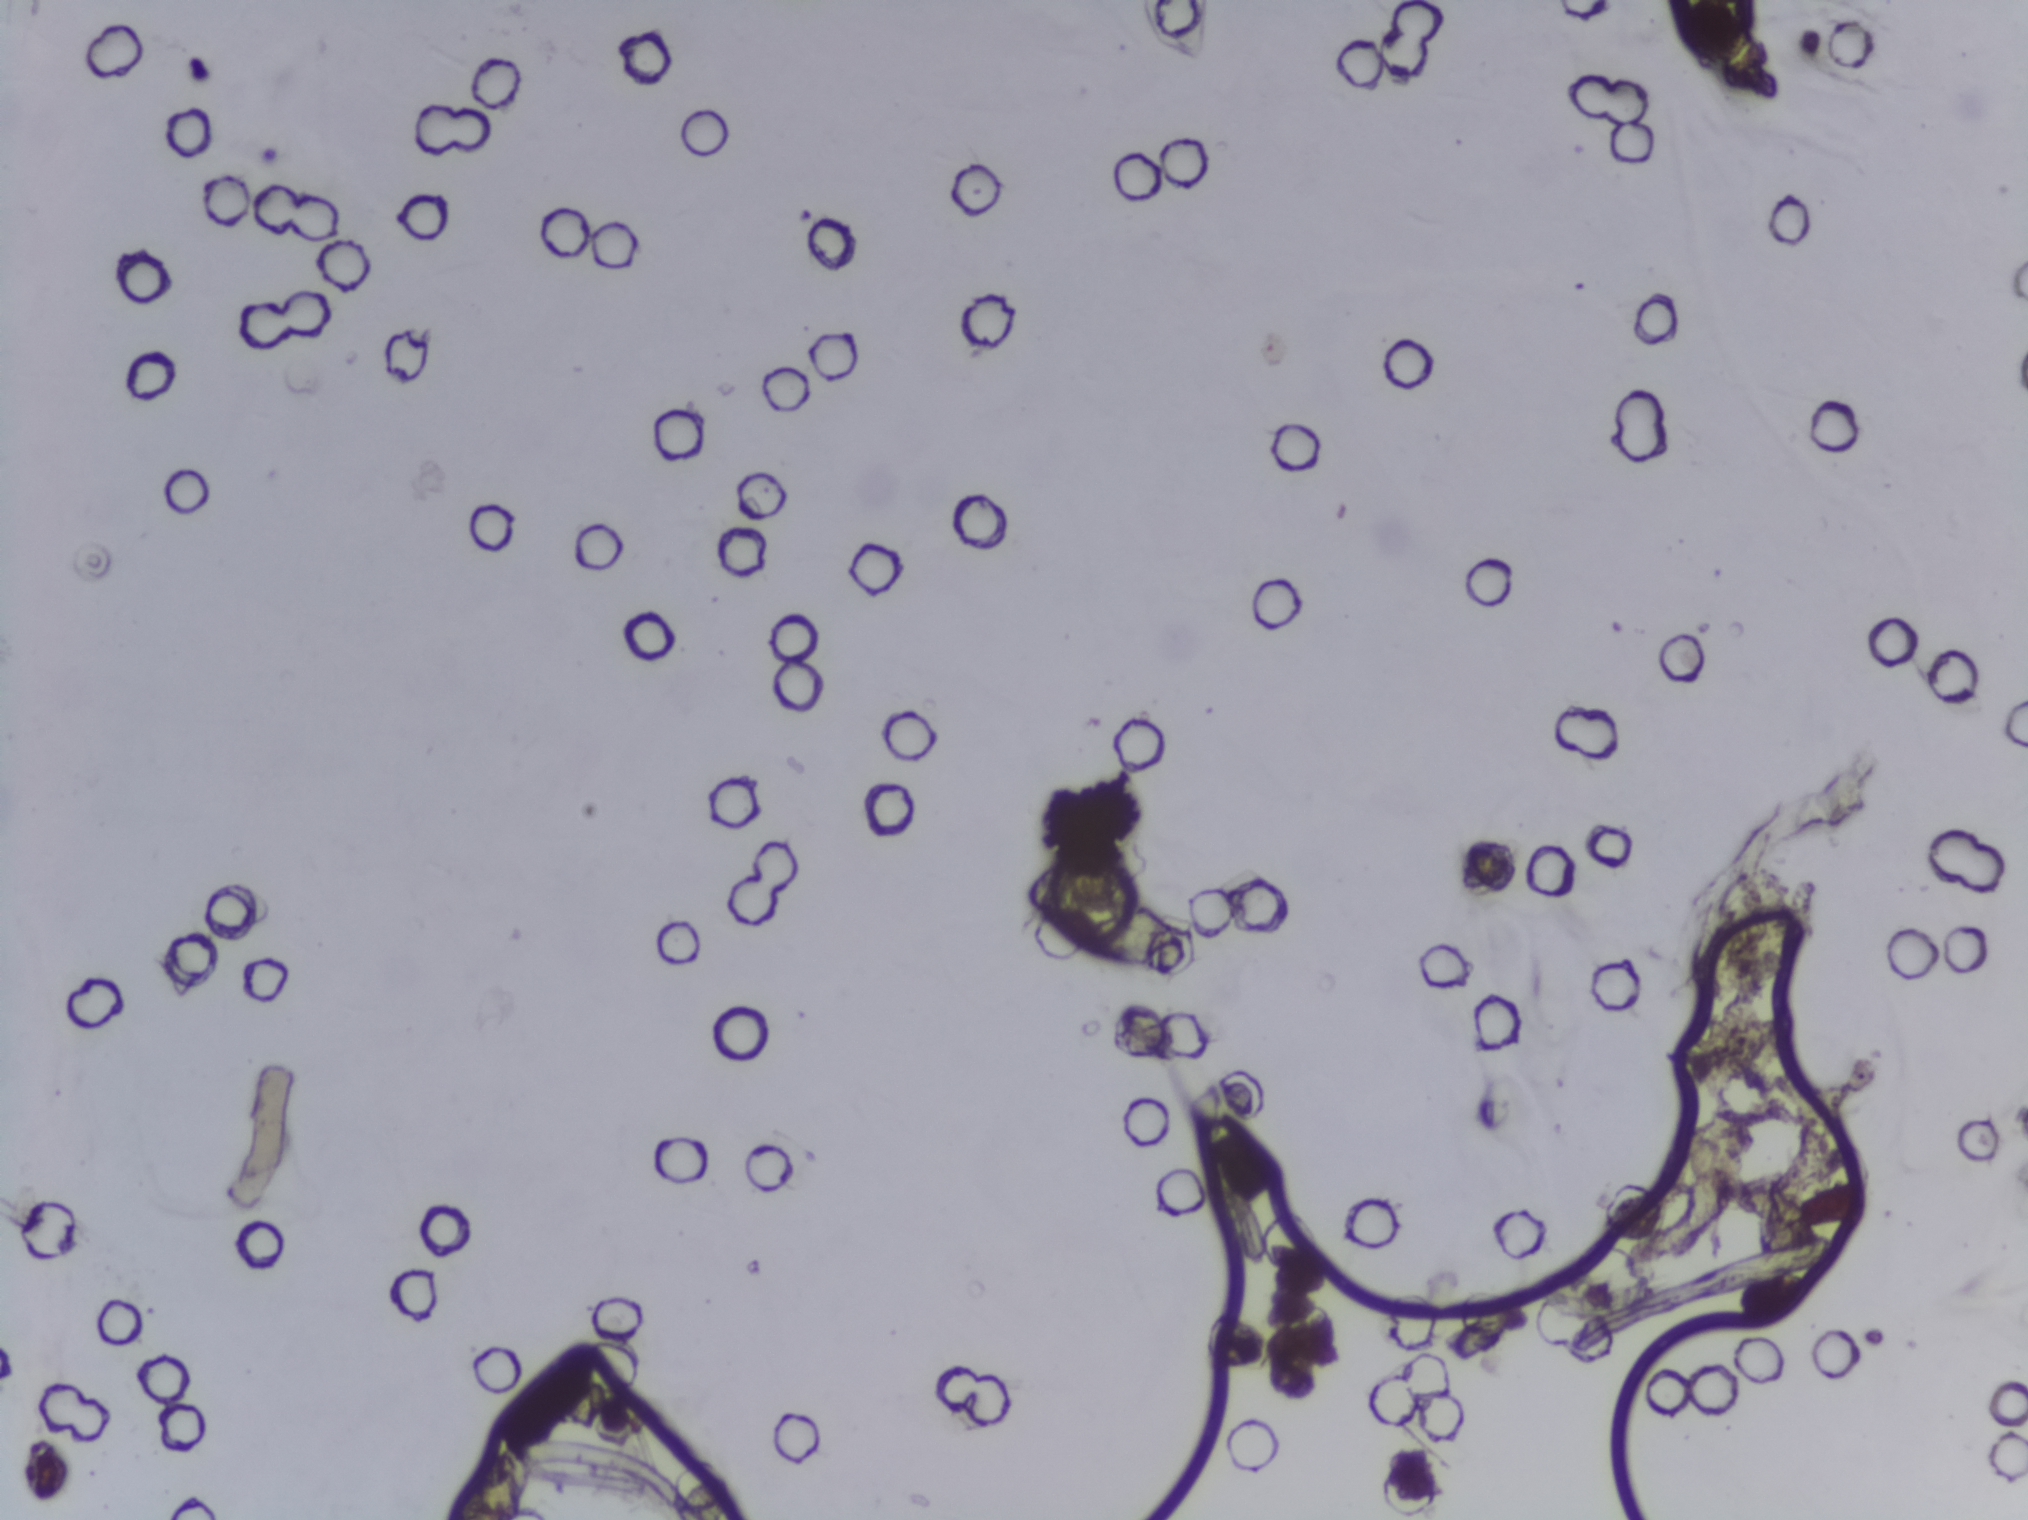
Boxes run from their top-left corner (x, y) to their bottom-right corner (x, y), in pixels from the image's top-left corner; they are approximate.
Schistosoma eggs are outlined in the expert annotation at (1024, 868) to (1189, 977). A single outlined area may contain several eggs.
One field of view of a urine filter membrane, 4× objective, 2028 × 1520 pixels.